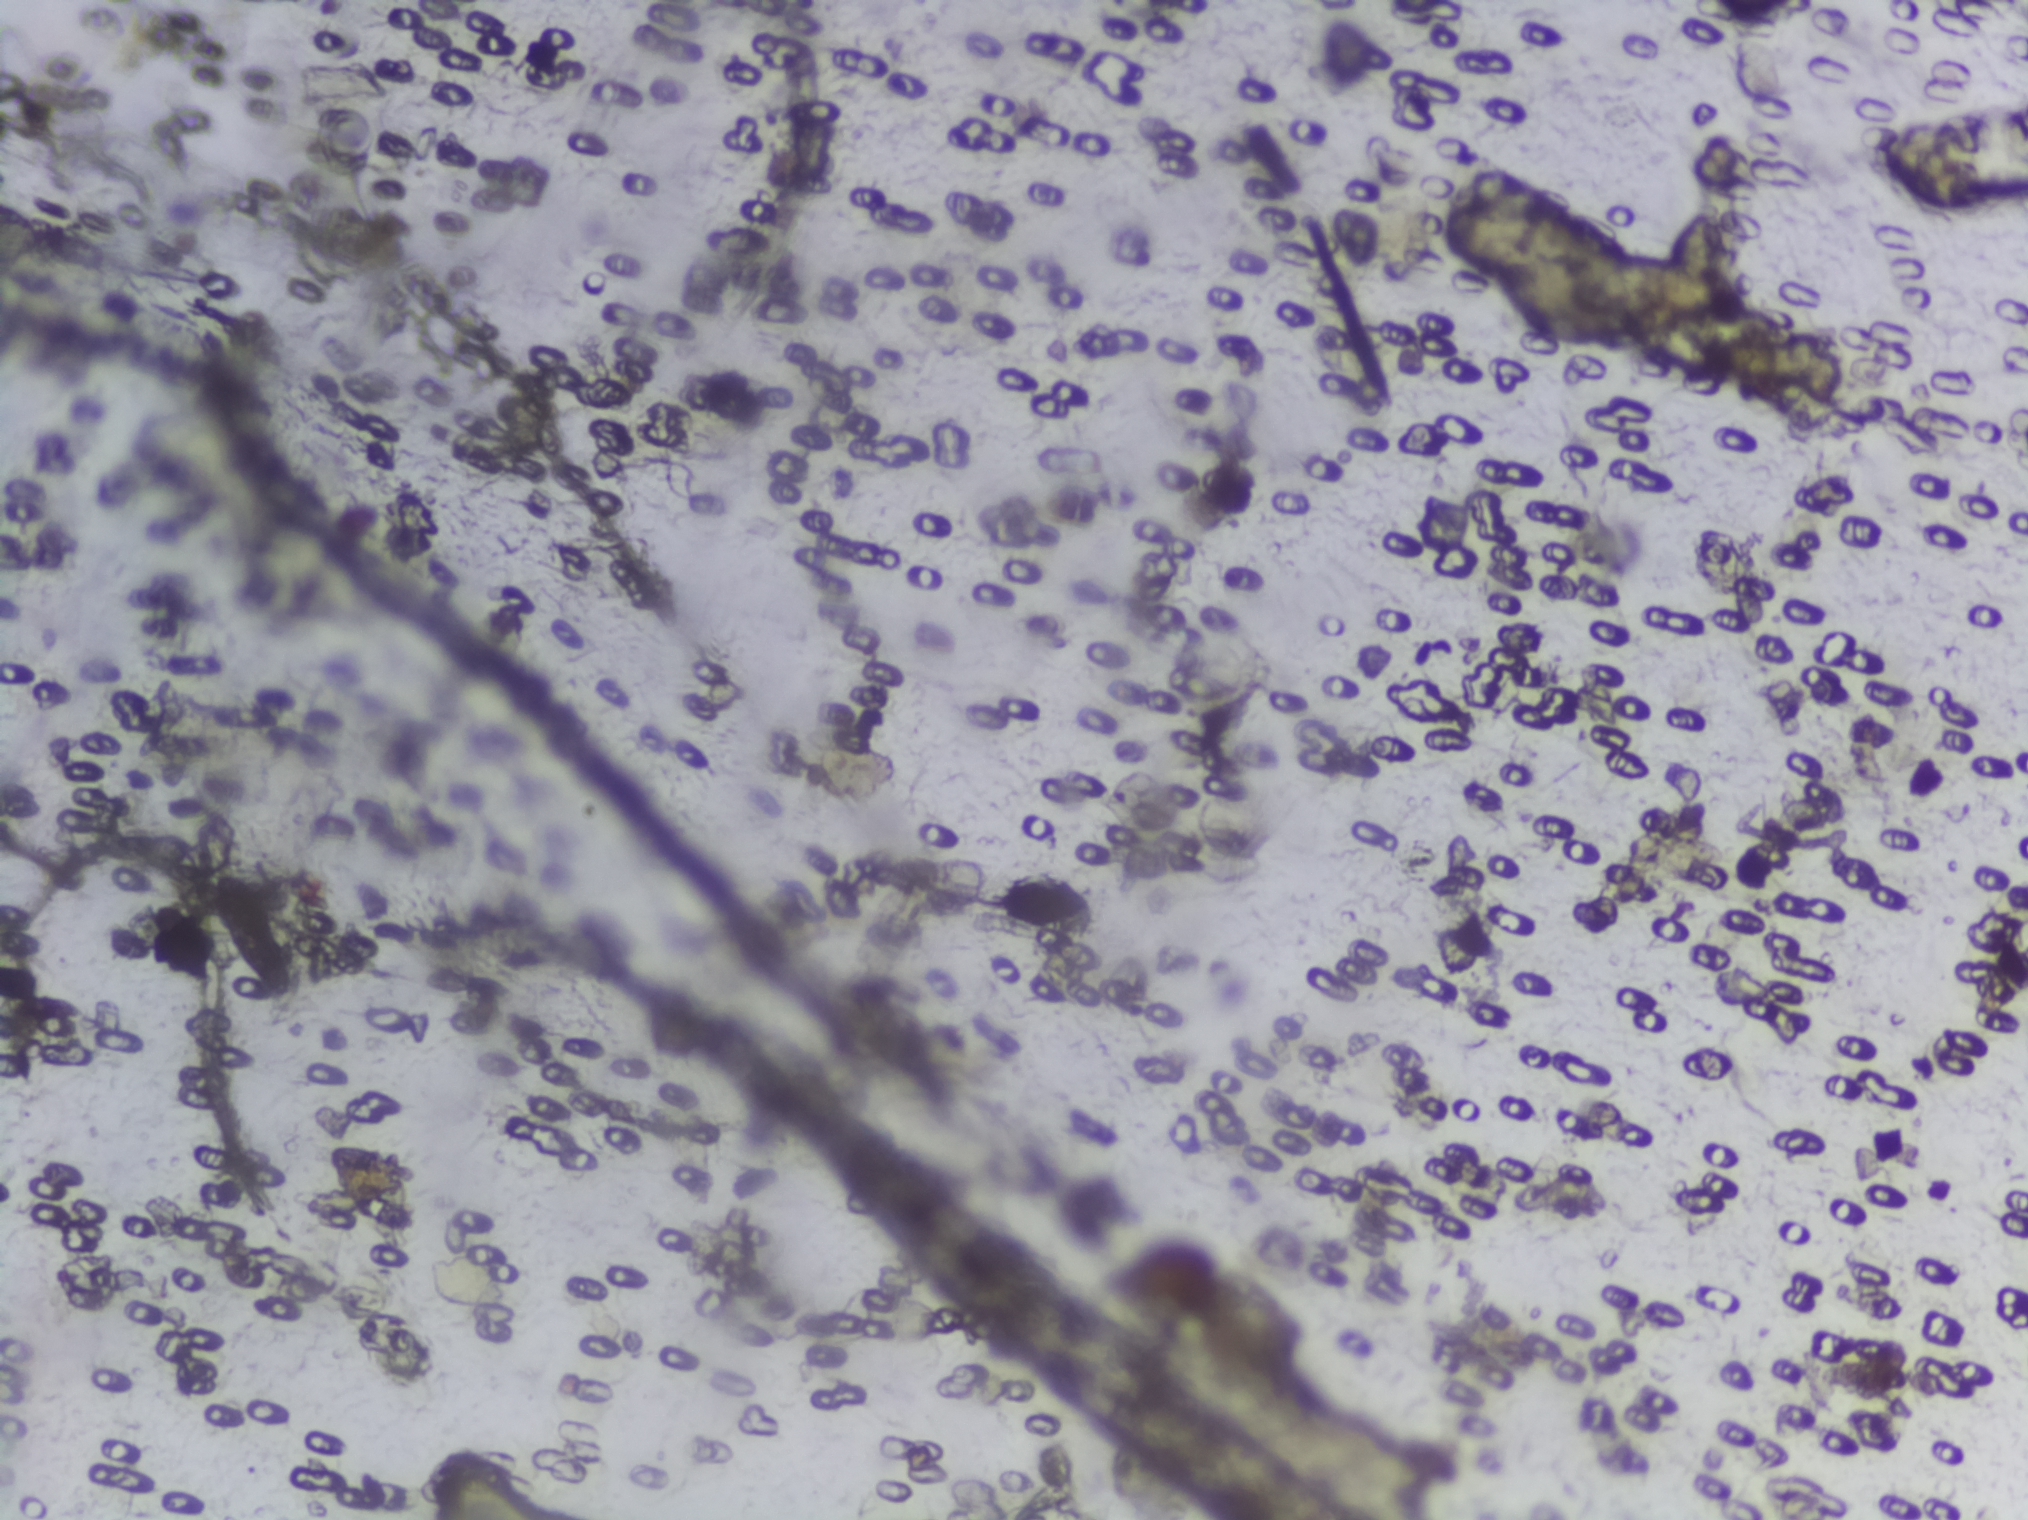
Photograph from an automated digital microscope: urine filter membrane, 4× objective.
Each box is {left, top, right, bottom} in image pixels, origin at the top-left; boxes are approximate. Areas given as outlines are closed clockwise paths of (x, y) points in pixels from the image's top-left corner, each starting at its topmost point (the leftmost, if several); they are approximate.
Two areas of this image are outlined as Schistosoma eggs, from left to right: box {412, 1440, 546, 1519} (reaching the bottom edge of the frame) and outline (1483, 163), (1550, 188), (1584, 219), (1618, 235), (1625, 252), (1663, 257), (1676, 223), (1689, 213), (1707, 213), (1719, 226), (1714, 272), (1734, 283), (1742, 304), (1785, 323), (1793, 334), (1816, 333), (1821, 359), (1790, 376), (1681, 374), (1641, 351), (1620, 324), (1554, 294), (1556, 267), (1484, 270), (1459, 258), (1442, 232), (1457, 211), (1476, 208), (1466, 176). An outlined area can hold more than one egg.